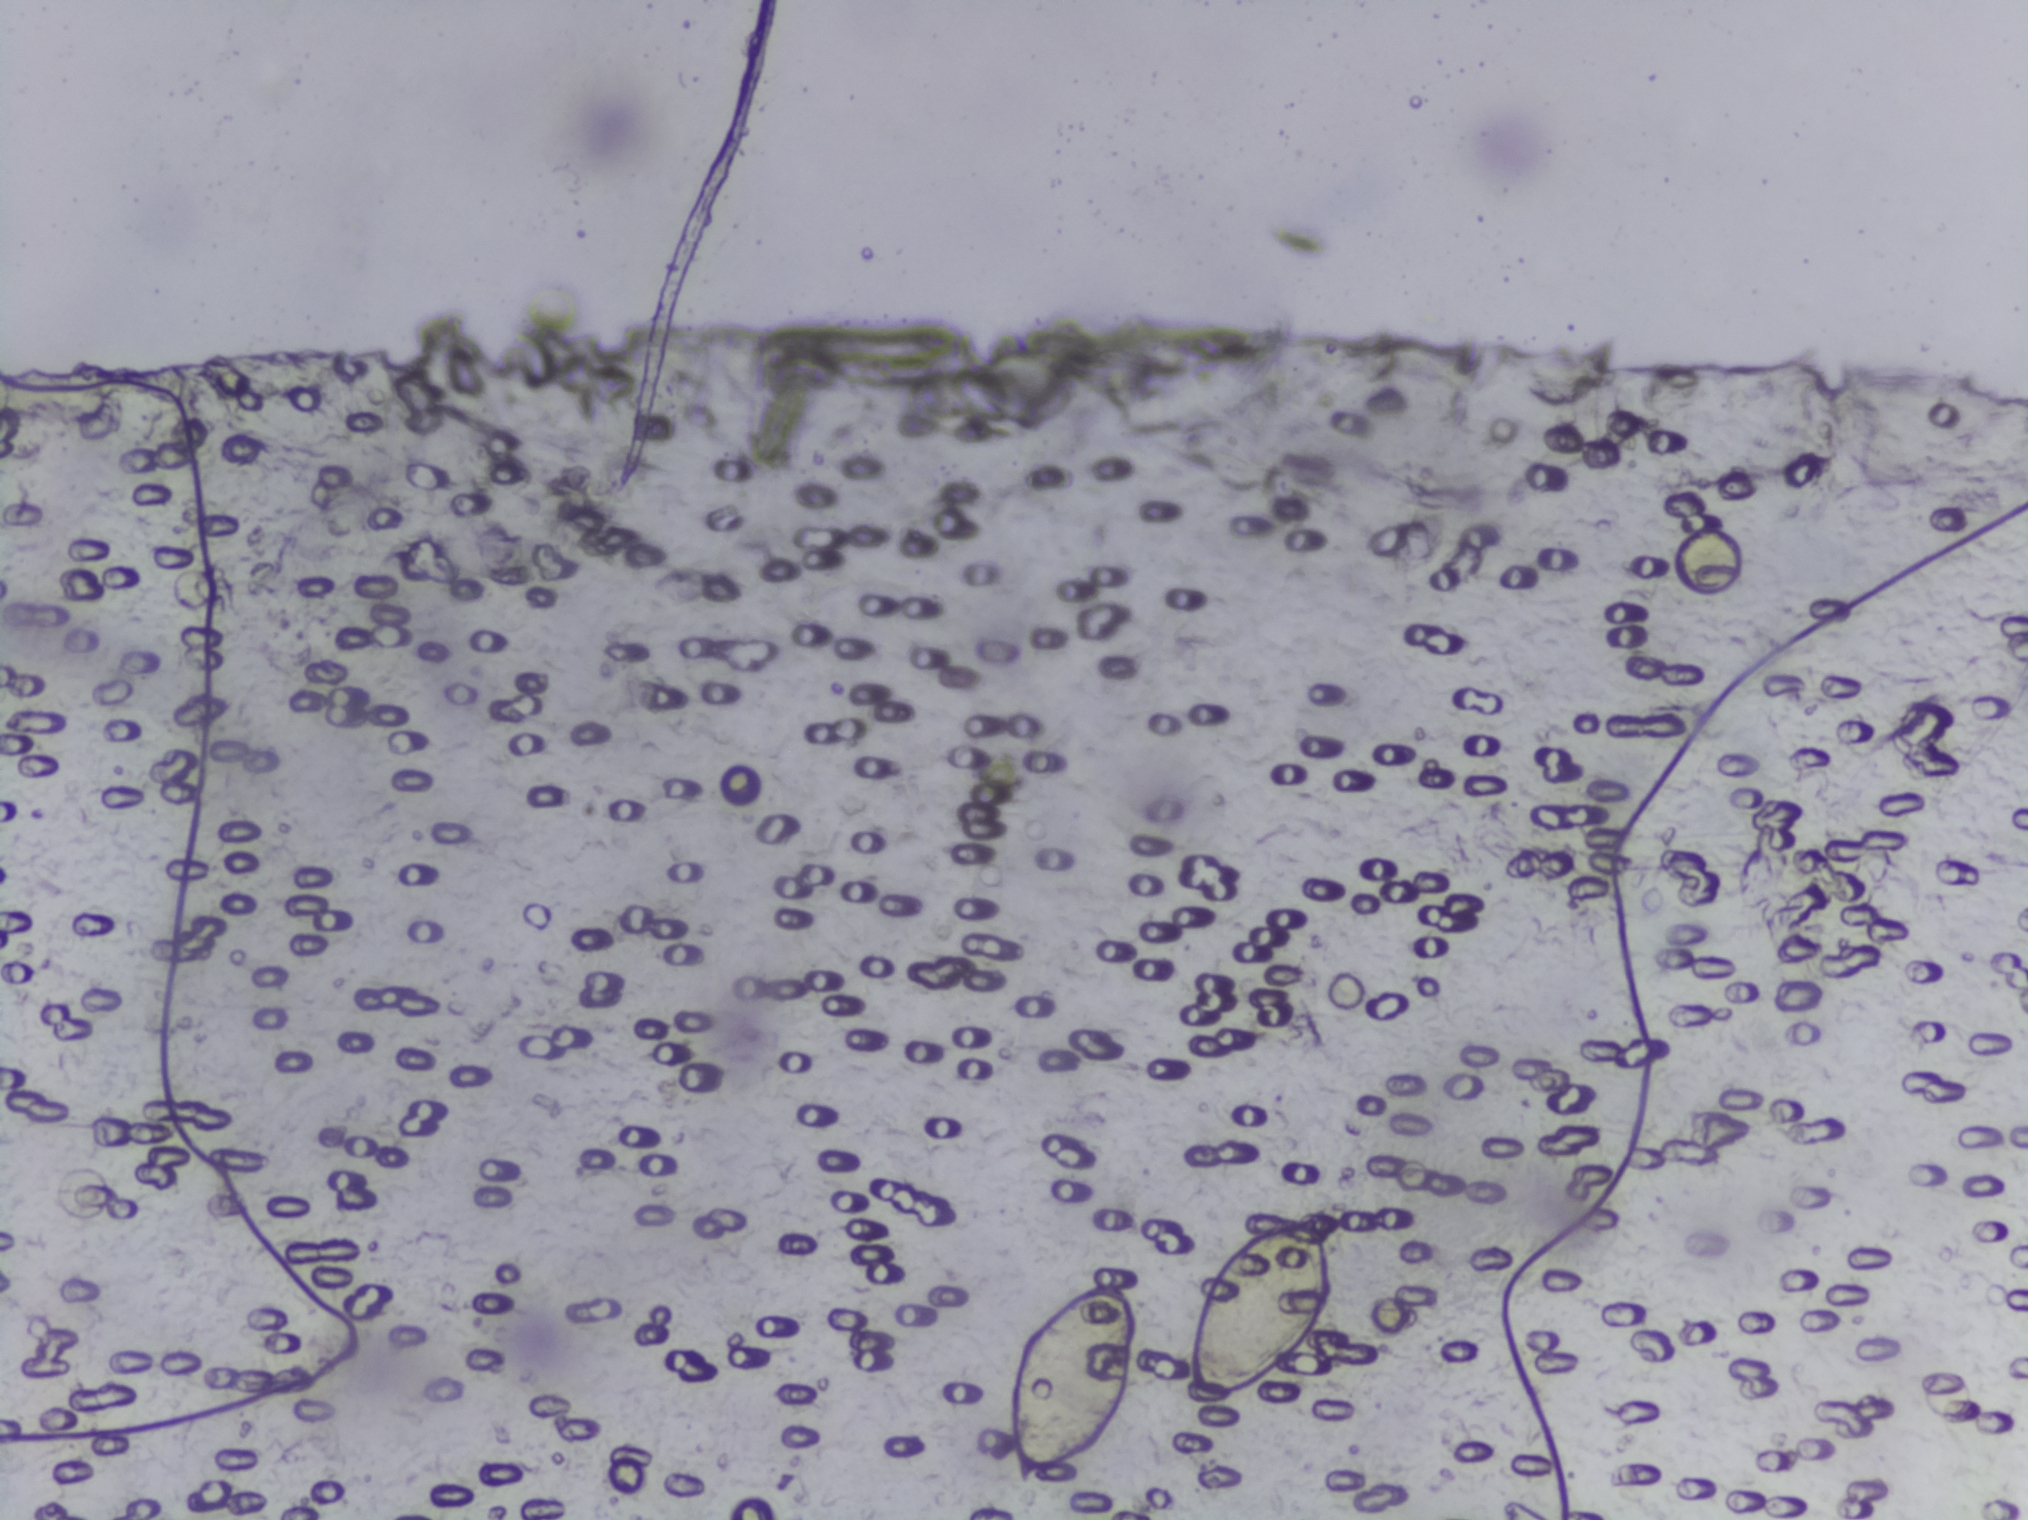
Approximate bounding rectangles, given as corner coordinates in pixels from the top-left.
Outlined Schistosoma egg areas, left to right:
1. (x1=1006, y1=1278, x2=1140, y2=1489)
2. (x1=1183, y1=1216, x2=1336, y2=1401)
A single outlined area may contain several eggs.
Photograph from an automated digital microscope: urine filter membrane, 4× objective. The field of view is about 1.5 mm × 1.1 mm.